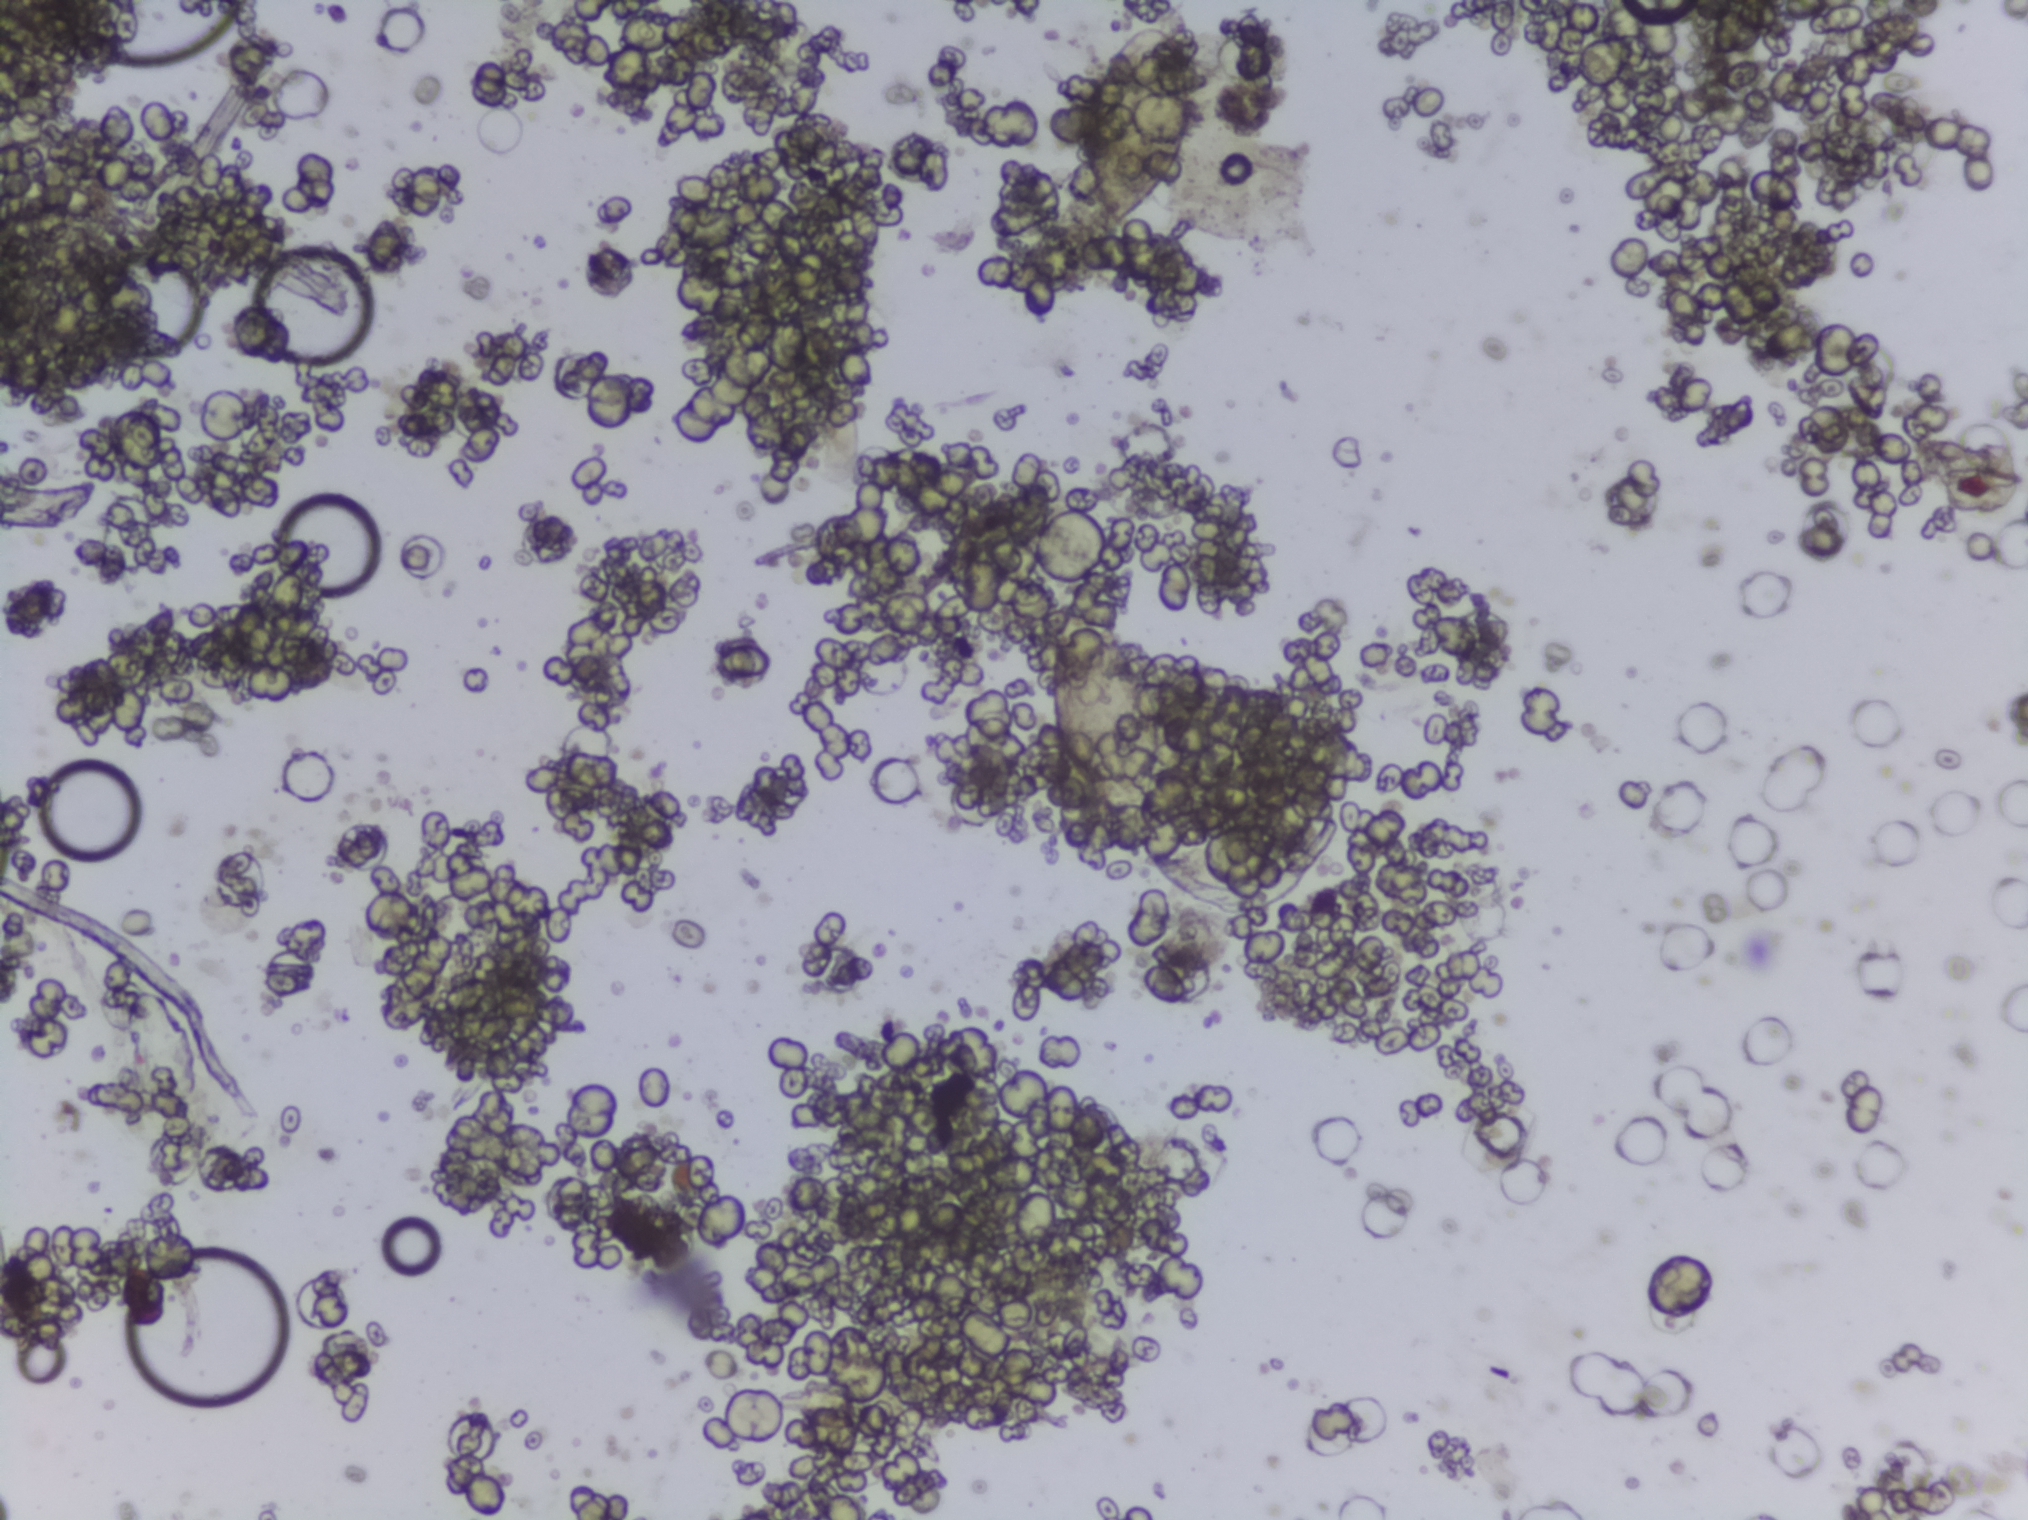
Urine filter membrane photographed through a 4× microscope objective.
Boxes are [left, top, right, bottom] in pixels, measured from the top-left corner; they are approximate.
Schistosoma eggs, outlined areas: [1041, 615, 1165, 830]; [1074, 22, 1199, 232]. Eggs that touch can end up inside the same outlined area.